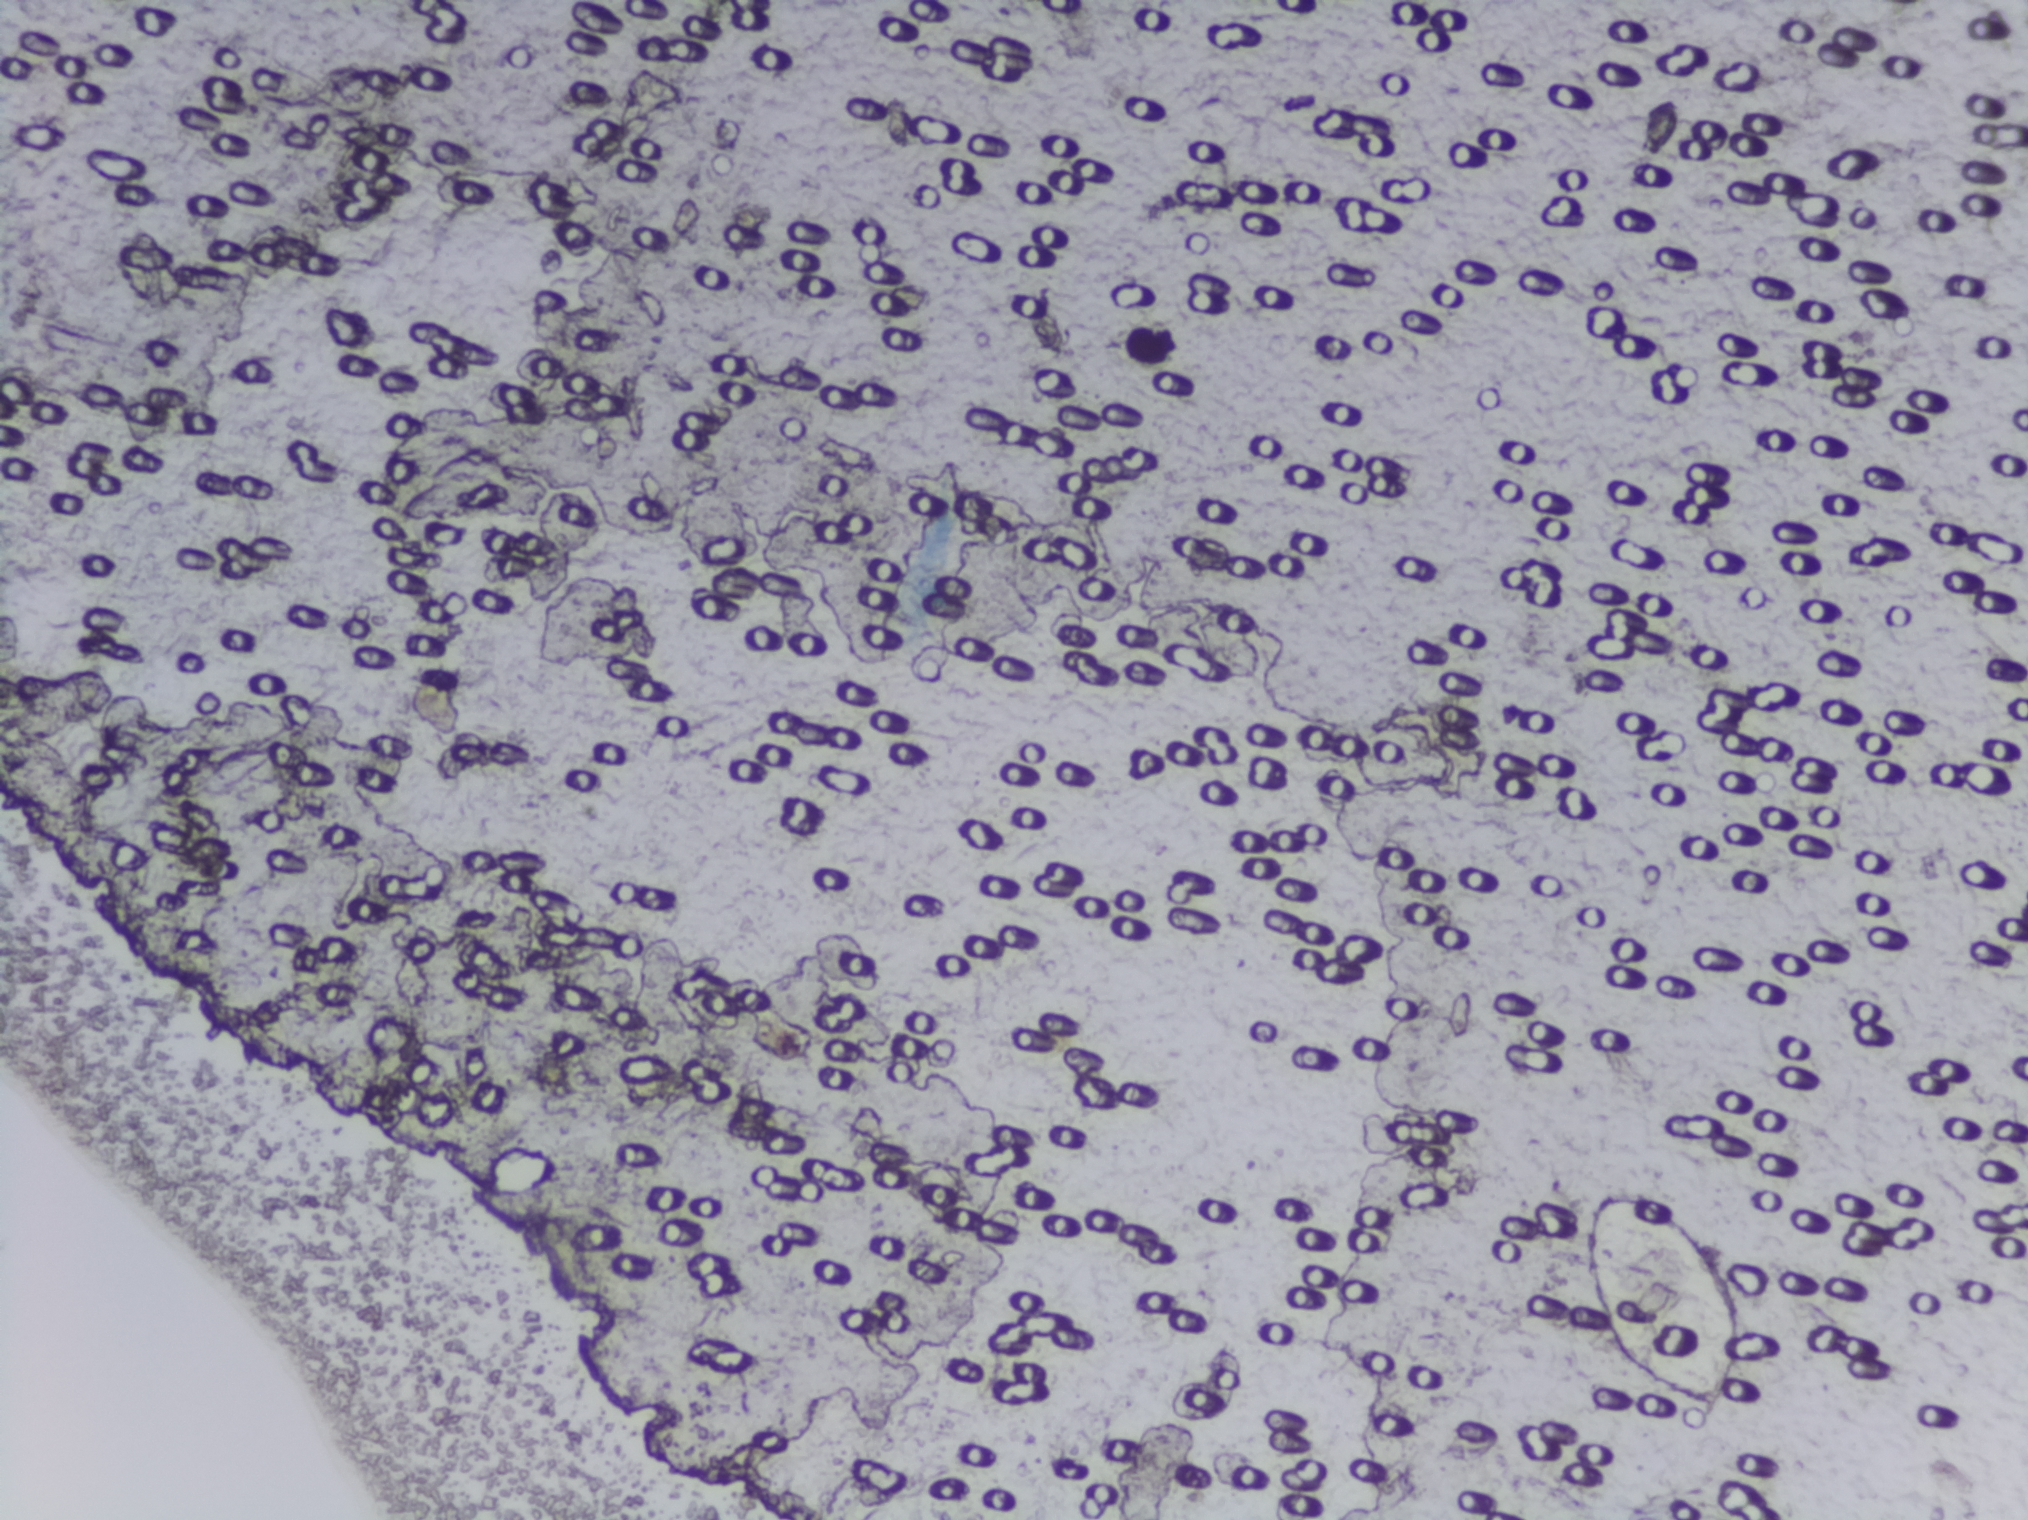
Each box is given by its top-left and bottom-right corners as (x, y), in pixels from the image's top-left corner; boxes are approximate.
Schistosoma eggs are outlined in one area of this image: top-left (1562, 1161), bottom-right (1774, 1433). About 1.2% of the image's pixels are marked (the marked pixels themselves, not the box around them). A single outlined area may contain several eggs.
Photograph from an automated digital microscope: urine filter membrane, 4× objective.